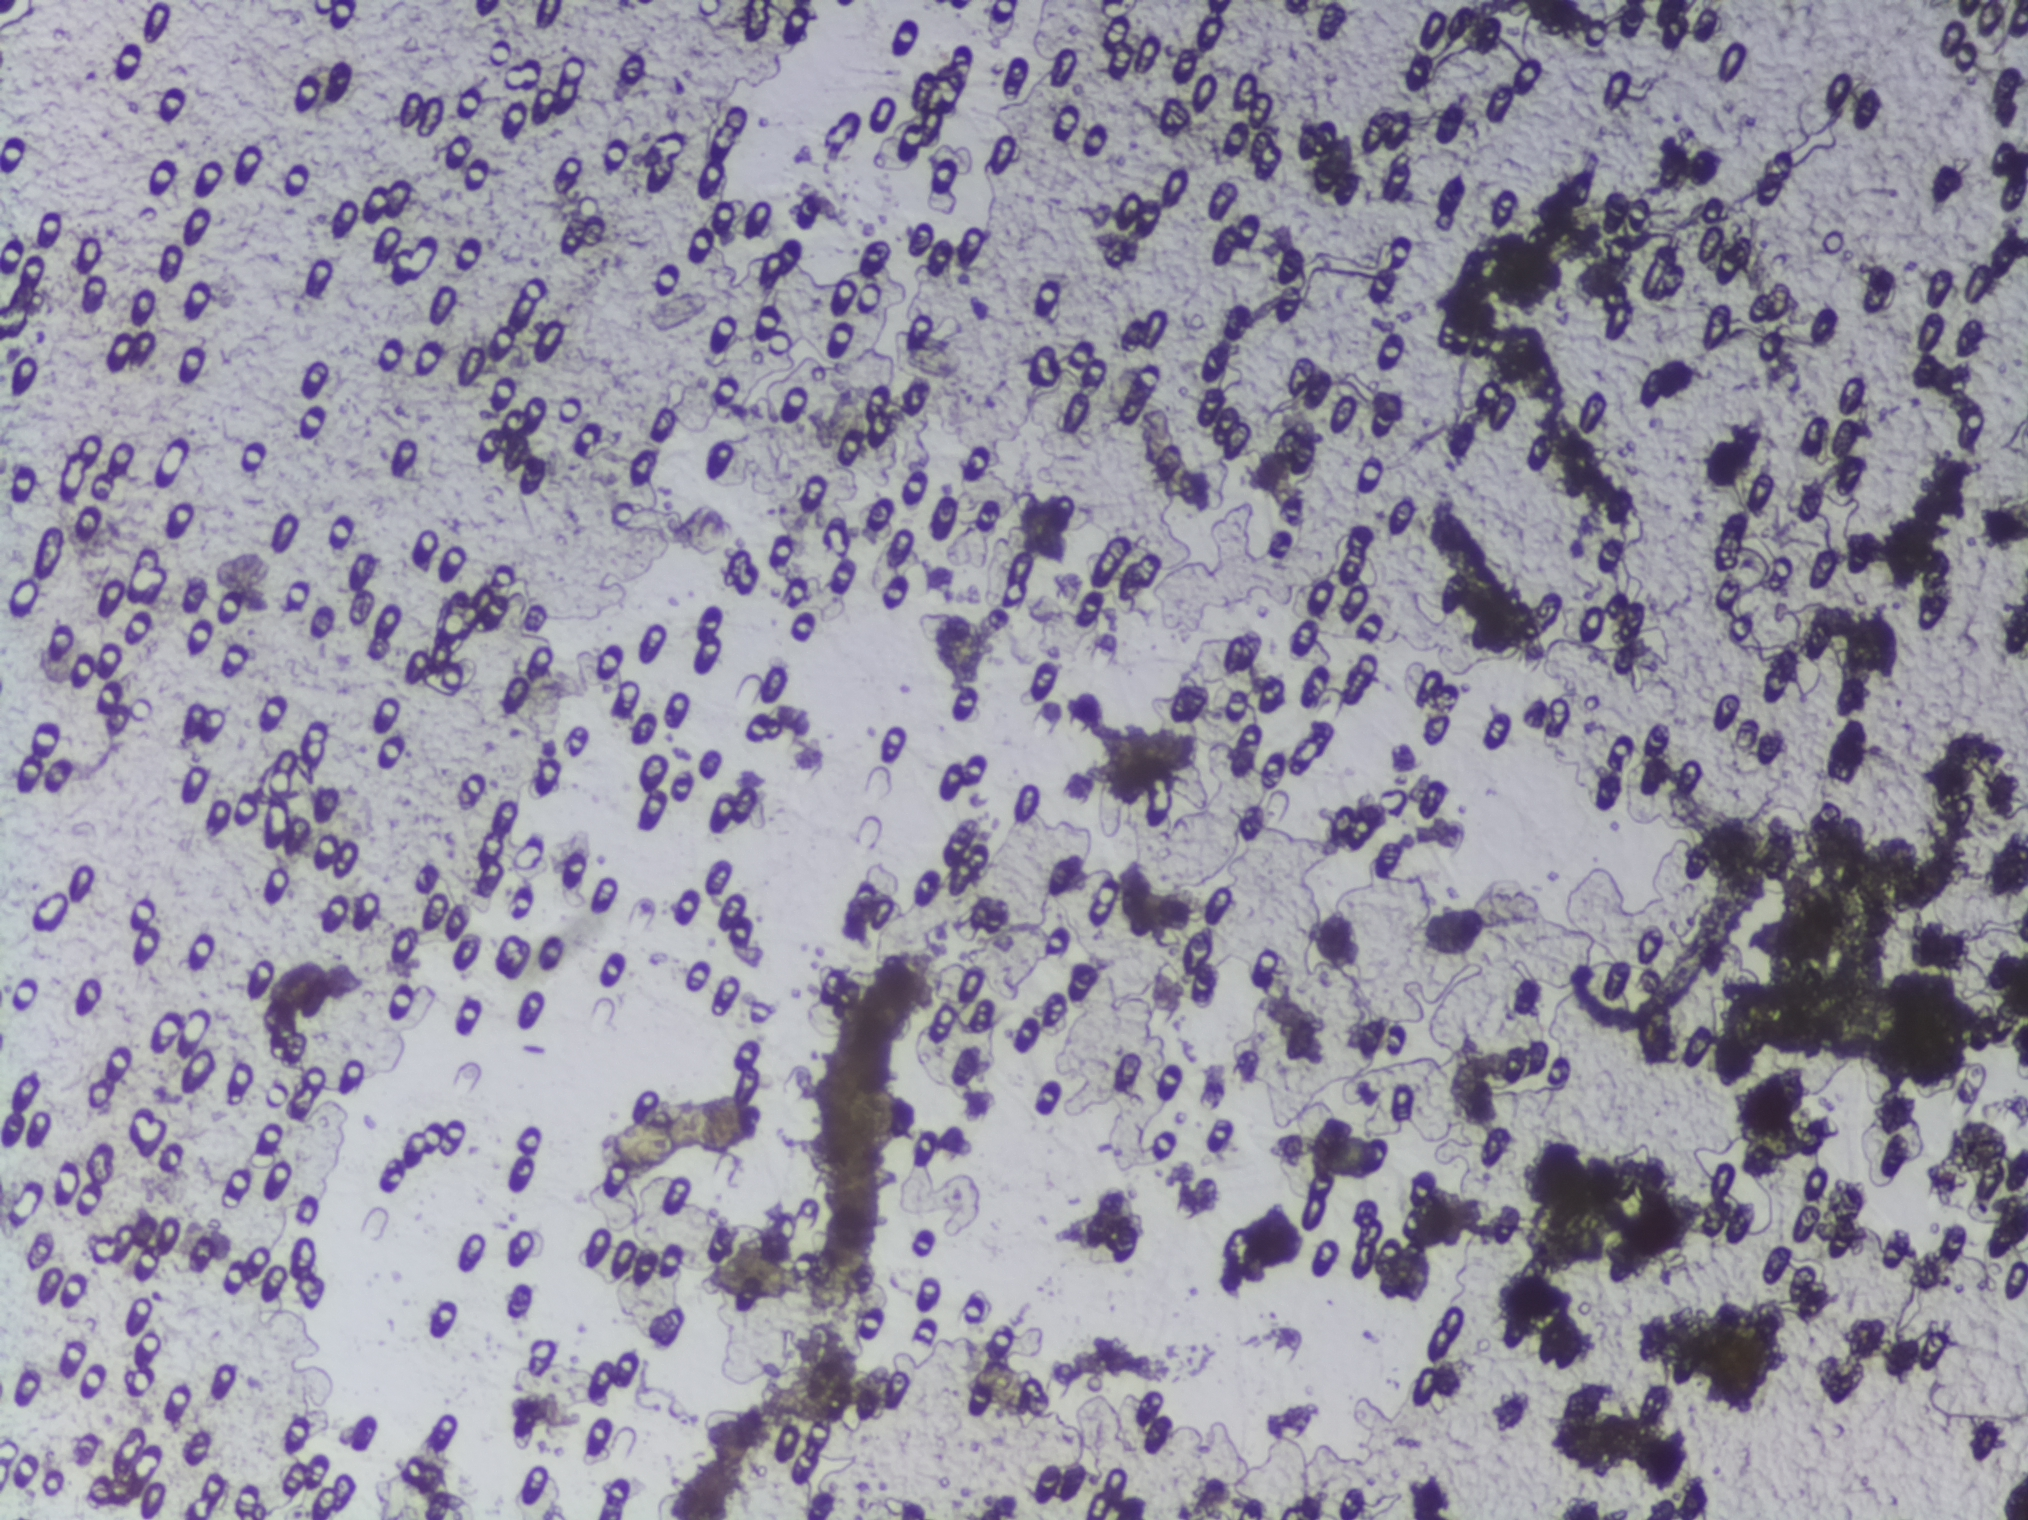
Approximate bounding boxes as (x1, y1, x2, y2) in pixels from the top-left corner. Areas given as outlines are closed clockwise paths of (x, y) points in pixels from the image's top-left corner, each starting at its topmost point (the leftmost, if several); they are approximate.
The expert annotation outlines no Schistosoma egg in this image.
Microscope photograph (4× objective) of a membrane that a urine sample was filtered through.